Urine filter membrane photographed through a 4× microscope objective. The image covers about 1.5 × 1.1 mm of the membrane.
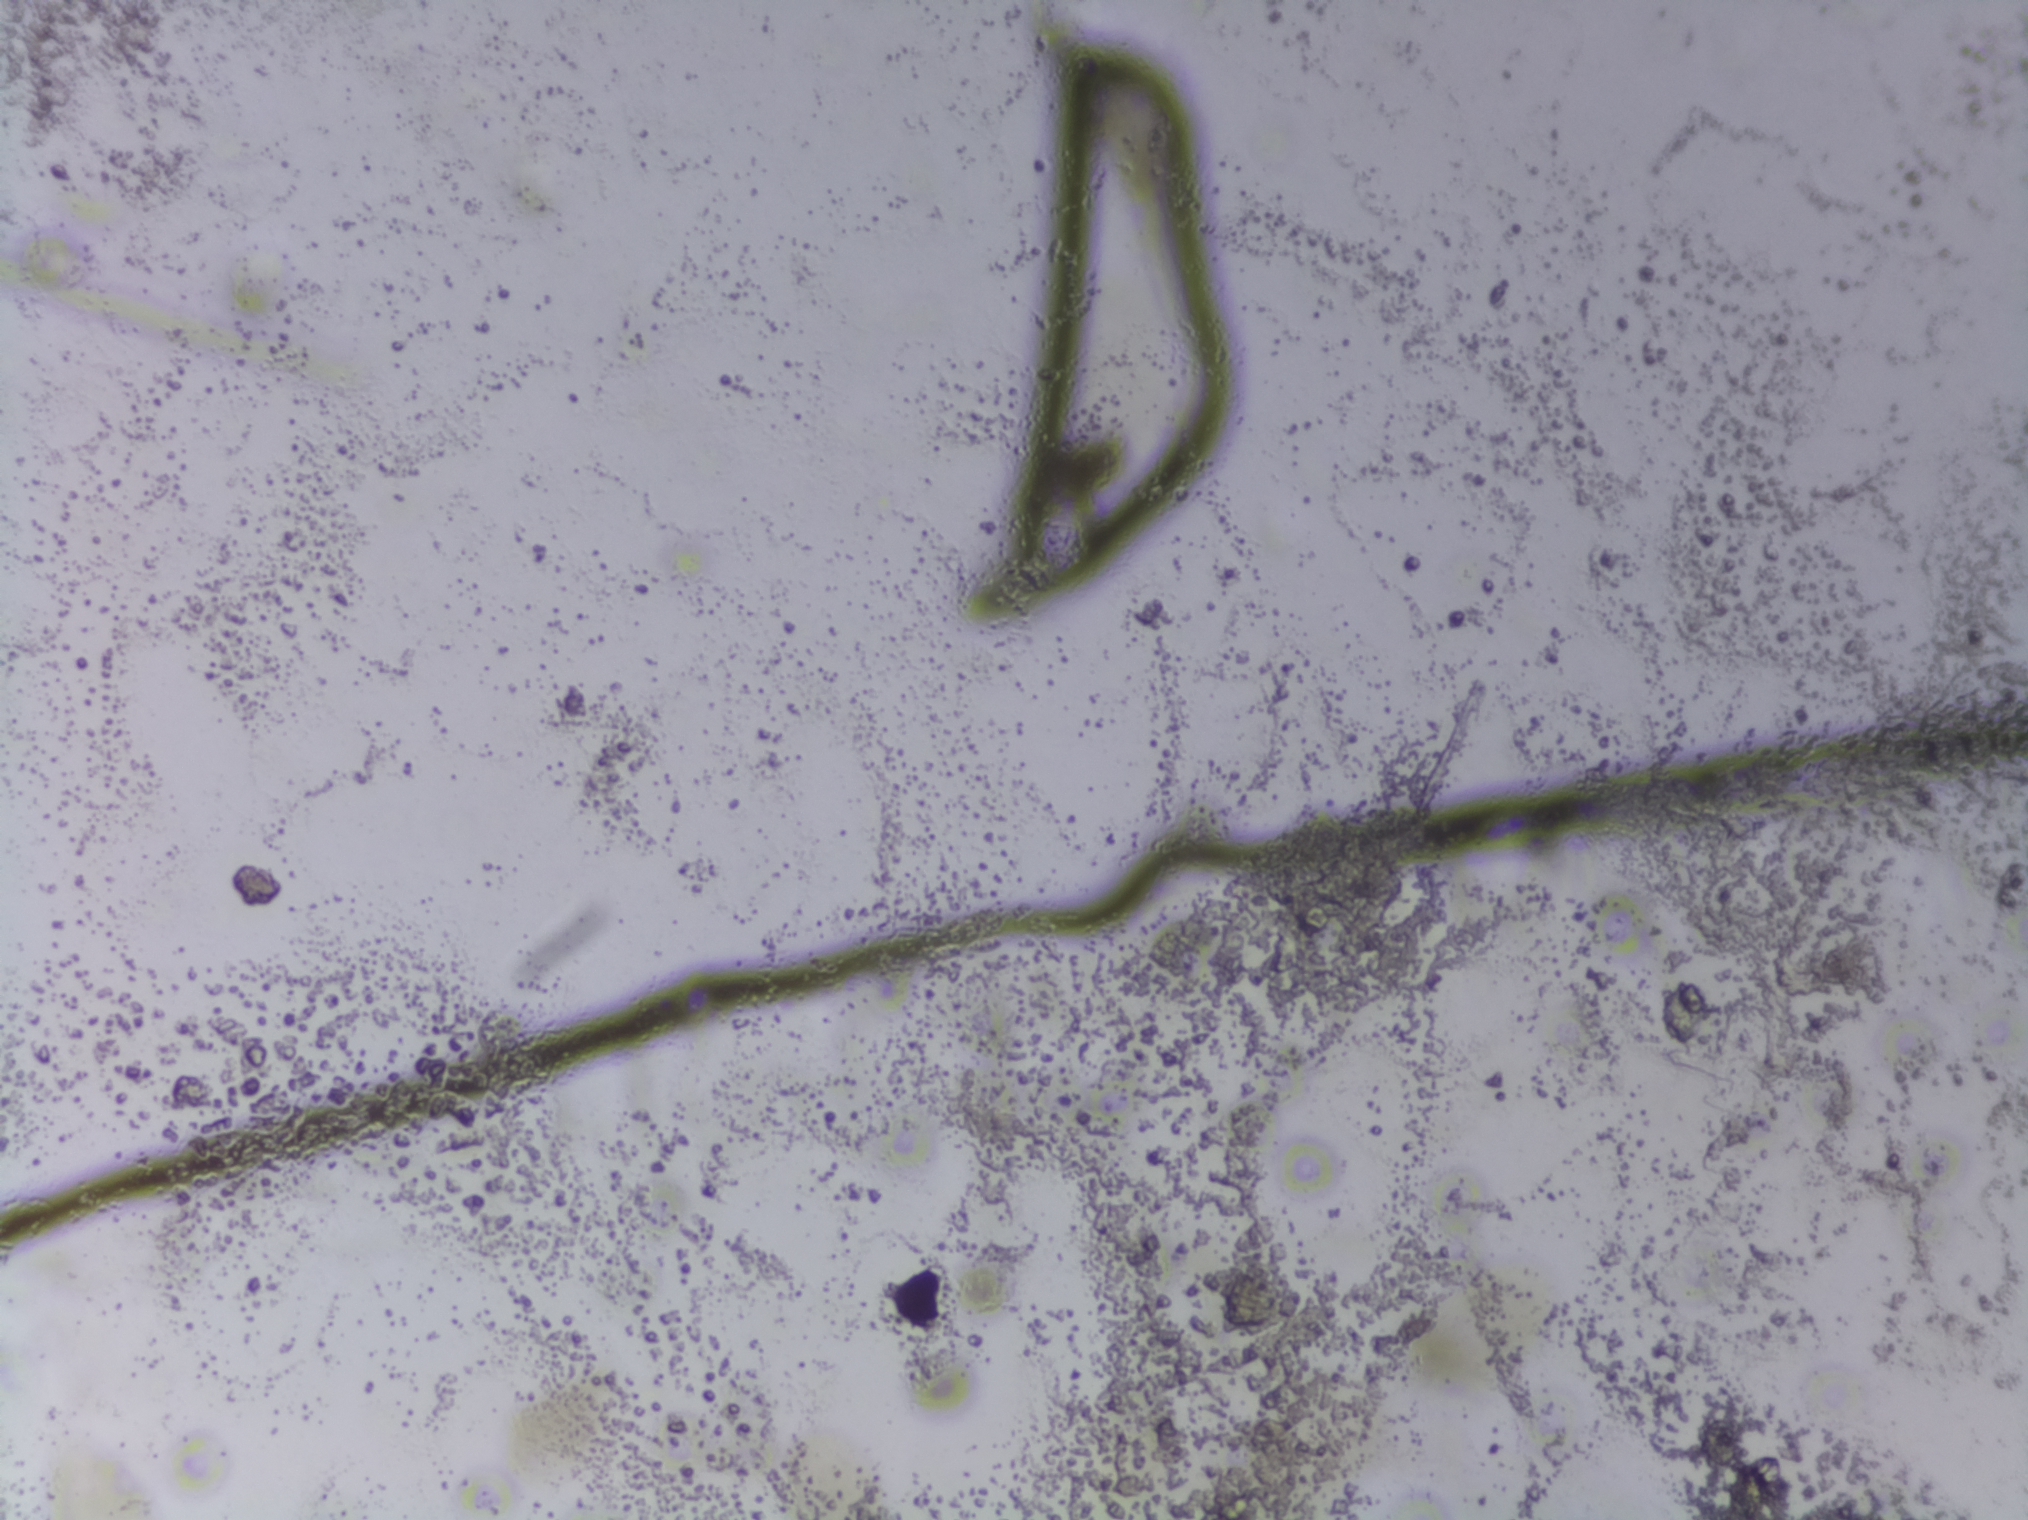
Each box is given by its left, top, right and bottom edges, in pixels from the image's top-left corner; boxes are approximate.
The expert annotation outlines no Schistosoma egg in this image.